One field of view of a urine filter membrane, 4× objective, 2028 × 1520 pixels.
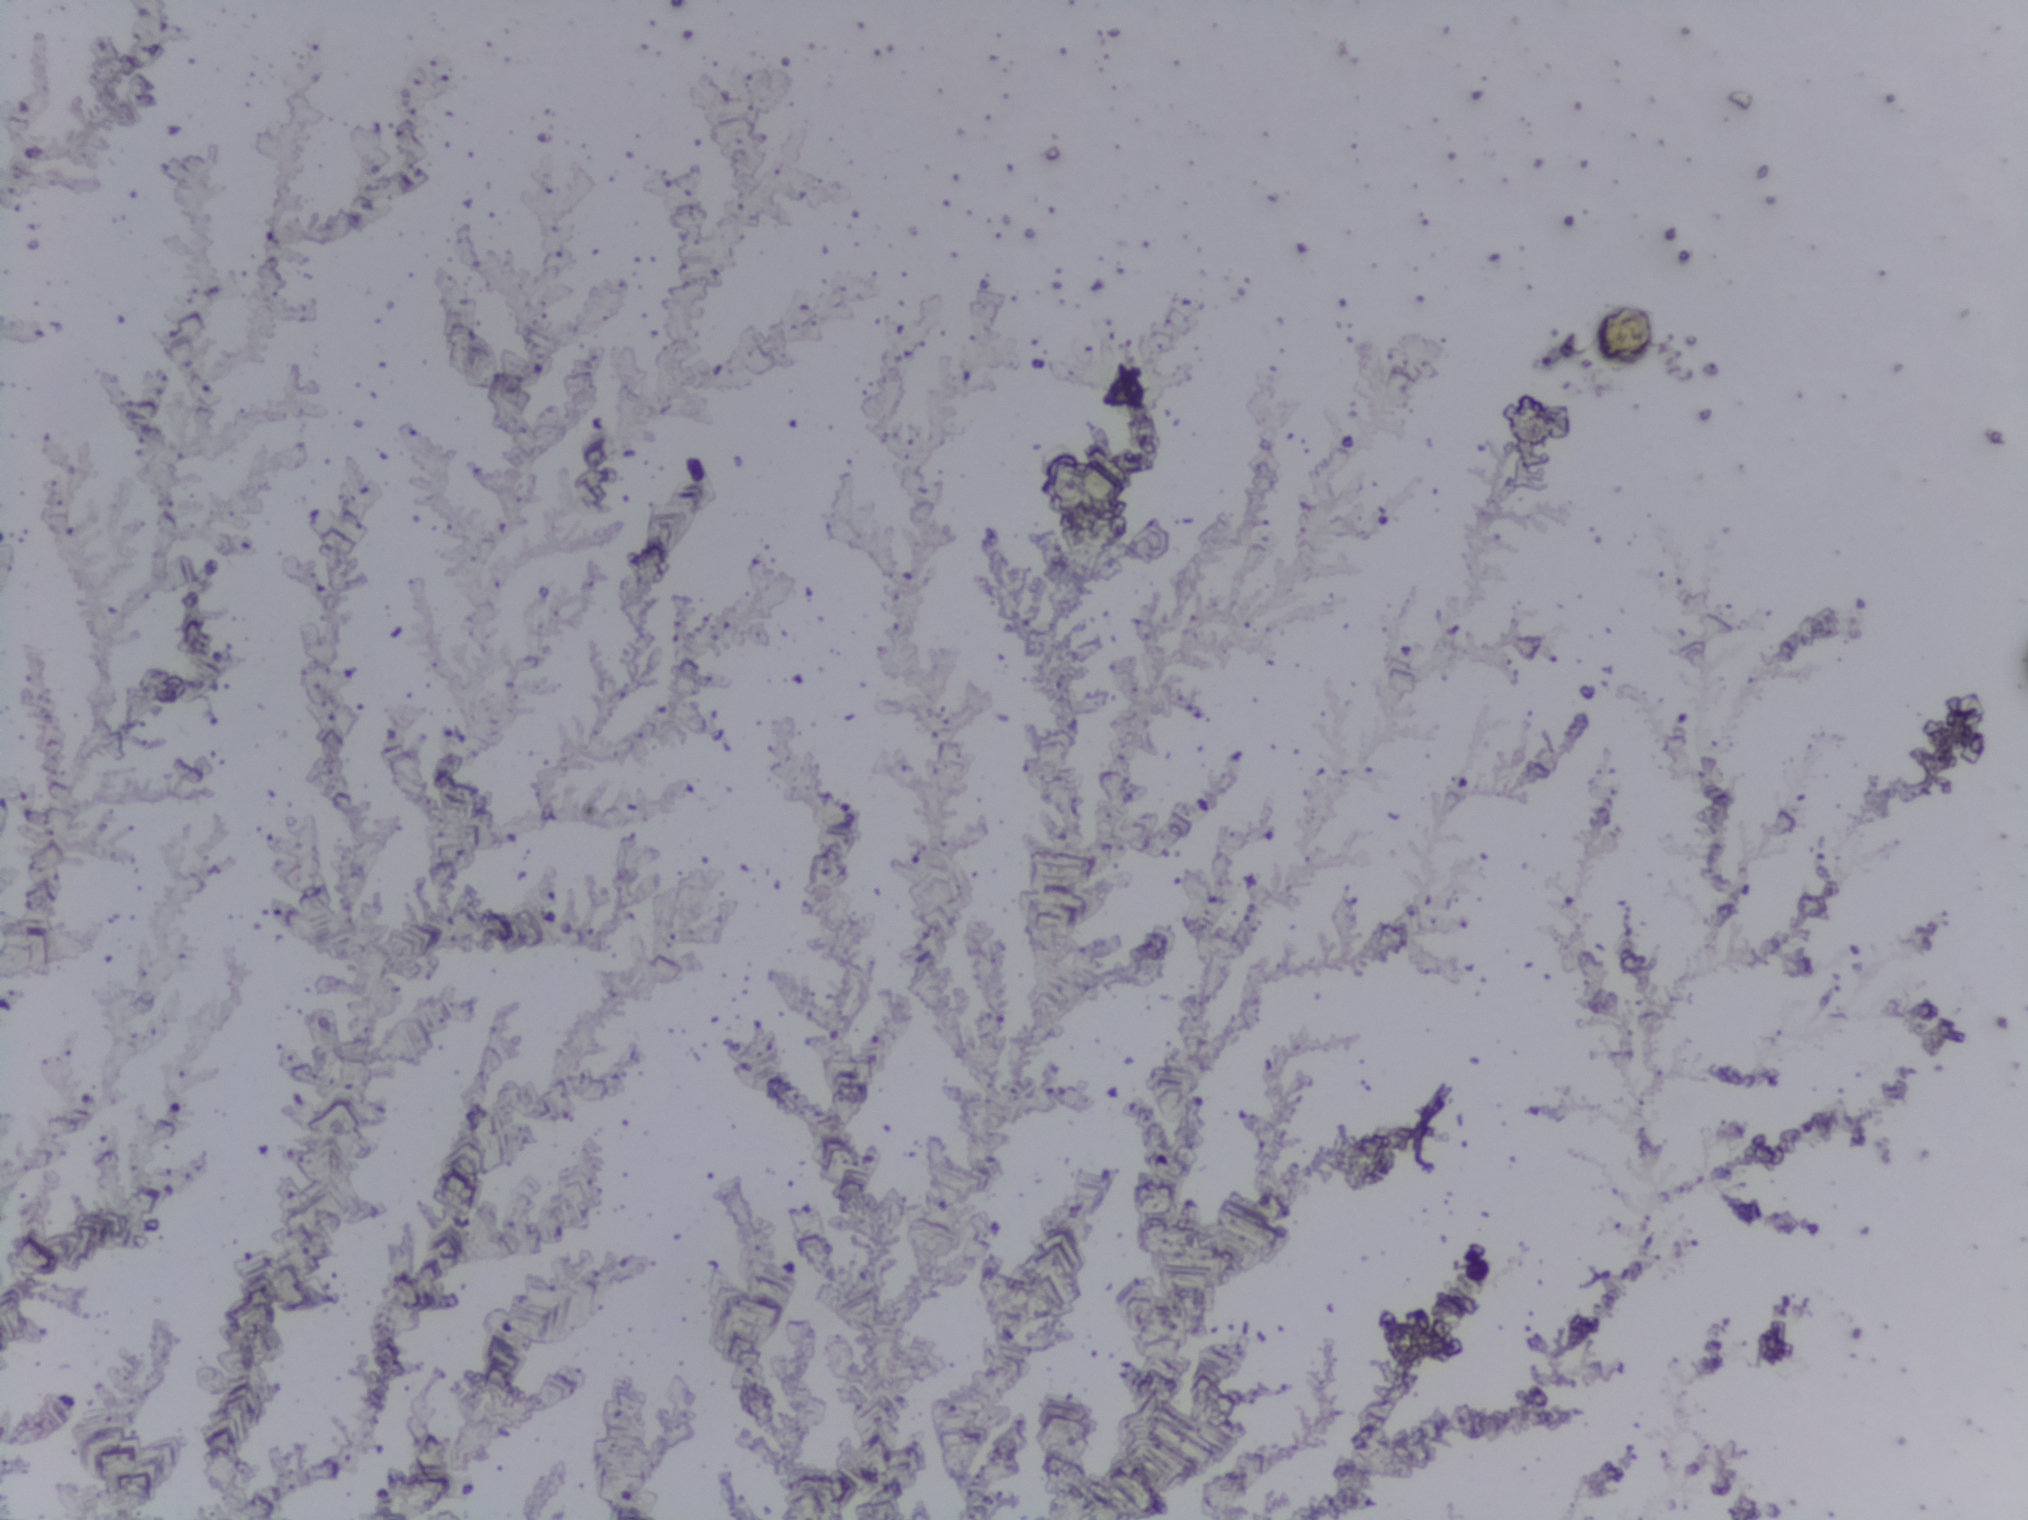
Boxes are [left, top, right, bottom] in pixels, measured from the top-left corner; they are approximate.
Schistosoma eggs: none outlined.